Microscope photograph (4× objective) of a membrane that a urine sample was filtered through. Field of view: about 1.5 mm wide and 1.1 mm high.
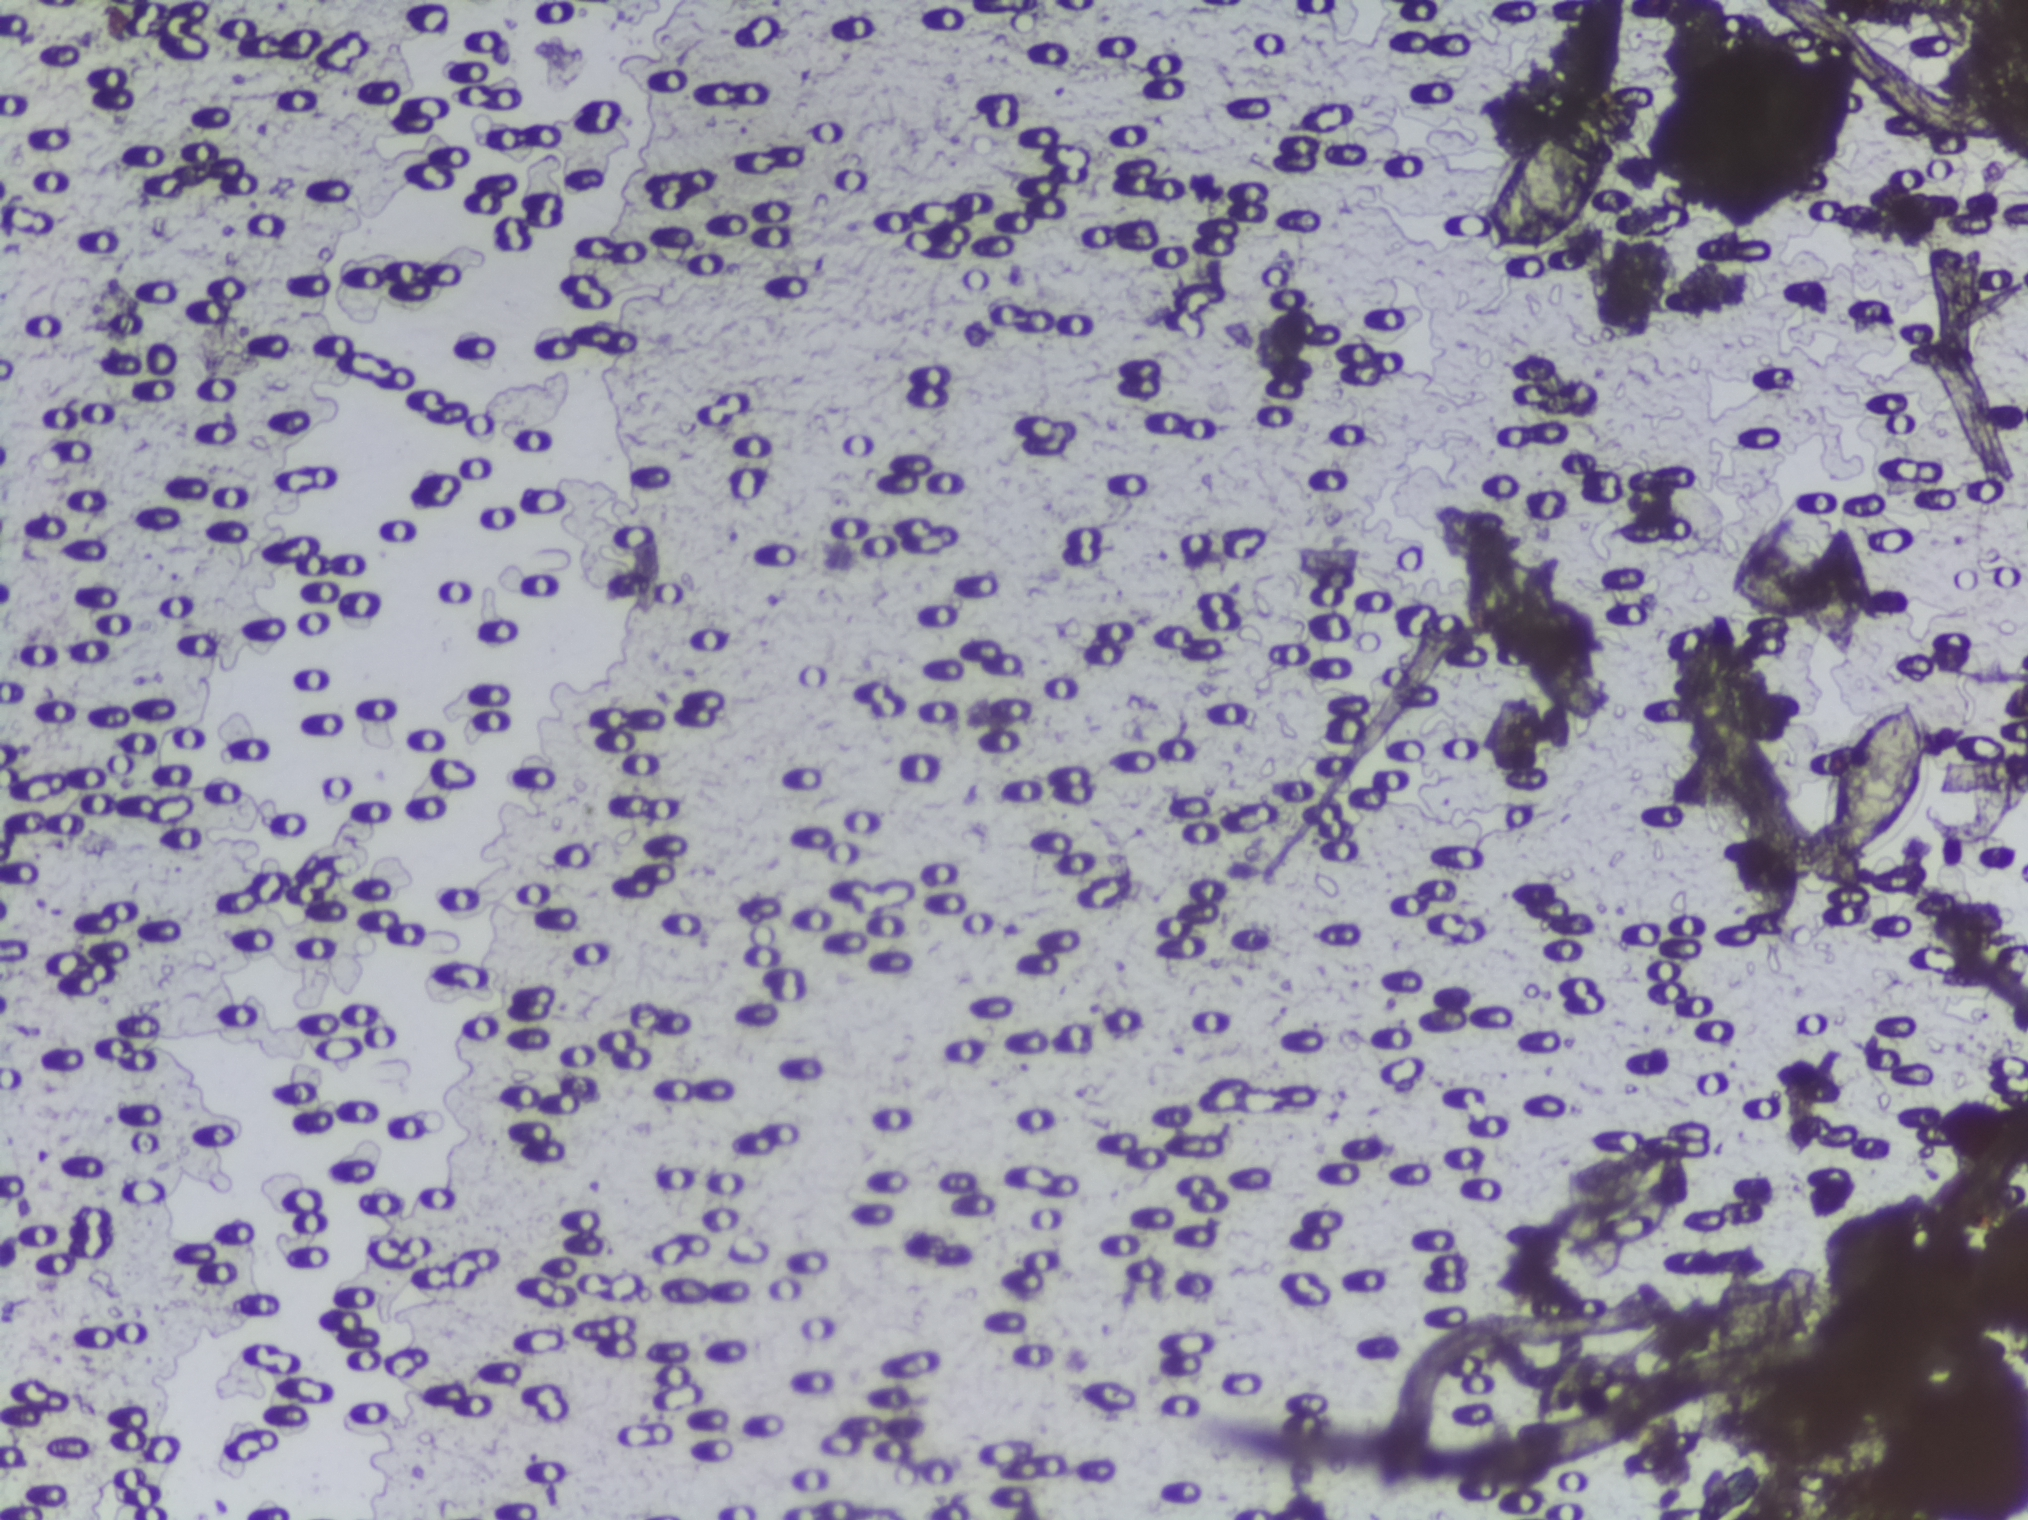
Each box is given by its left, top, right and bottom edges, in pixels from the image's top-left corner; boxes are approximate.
Schistosoma eggs are outlined in the expert annotation at (left=1461, top=92, right=1651, bottom=264) and (left=1806, top=692, right=1945, bottom=870). An outlined area can hold more than one egg.